Photograph from an automated digital microscope: urine filter membrane, 4× objective.
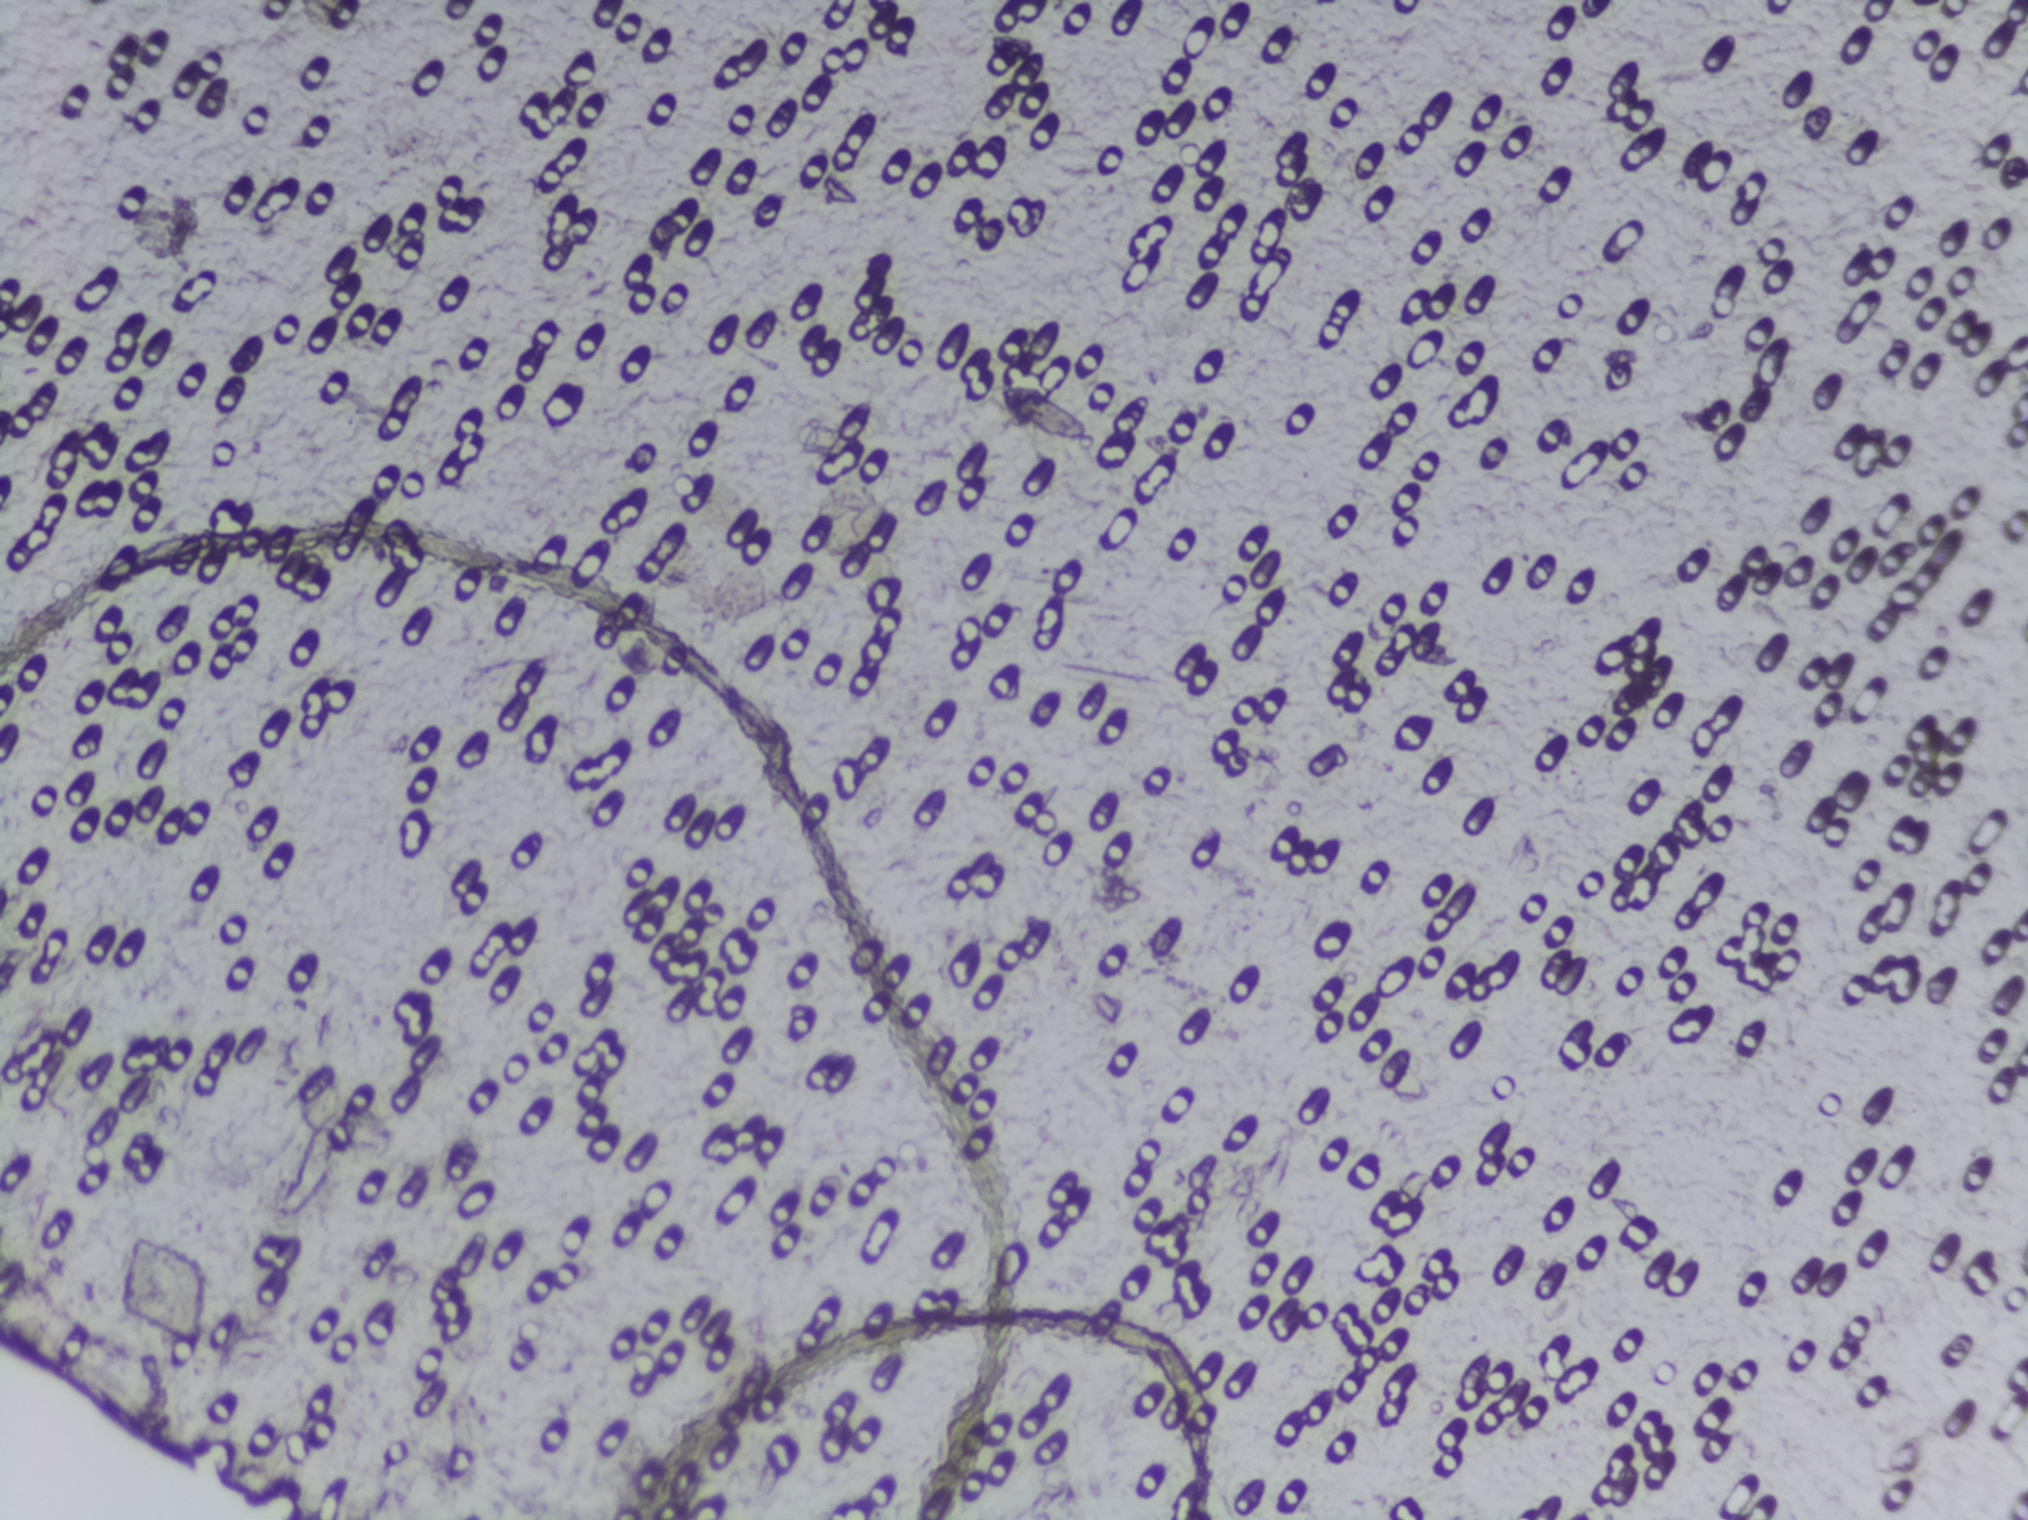
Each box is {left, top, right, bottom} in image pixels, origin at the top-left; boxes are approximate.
Findings: one area outlined as Schistosoma eggs. Location: {996, 378, 1088, 443}. Eggs that touch can end up inside the same outlined area.